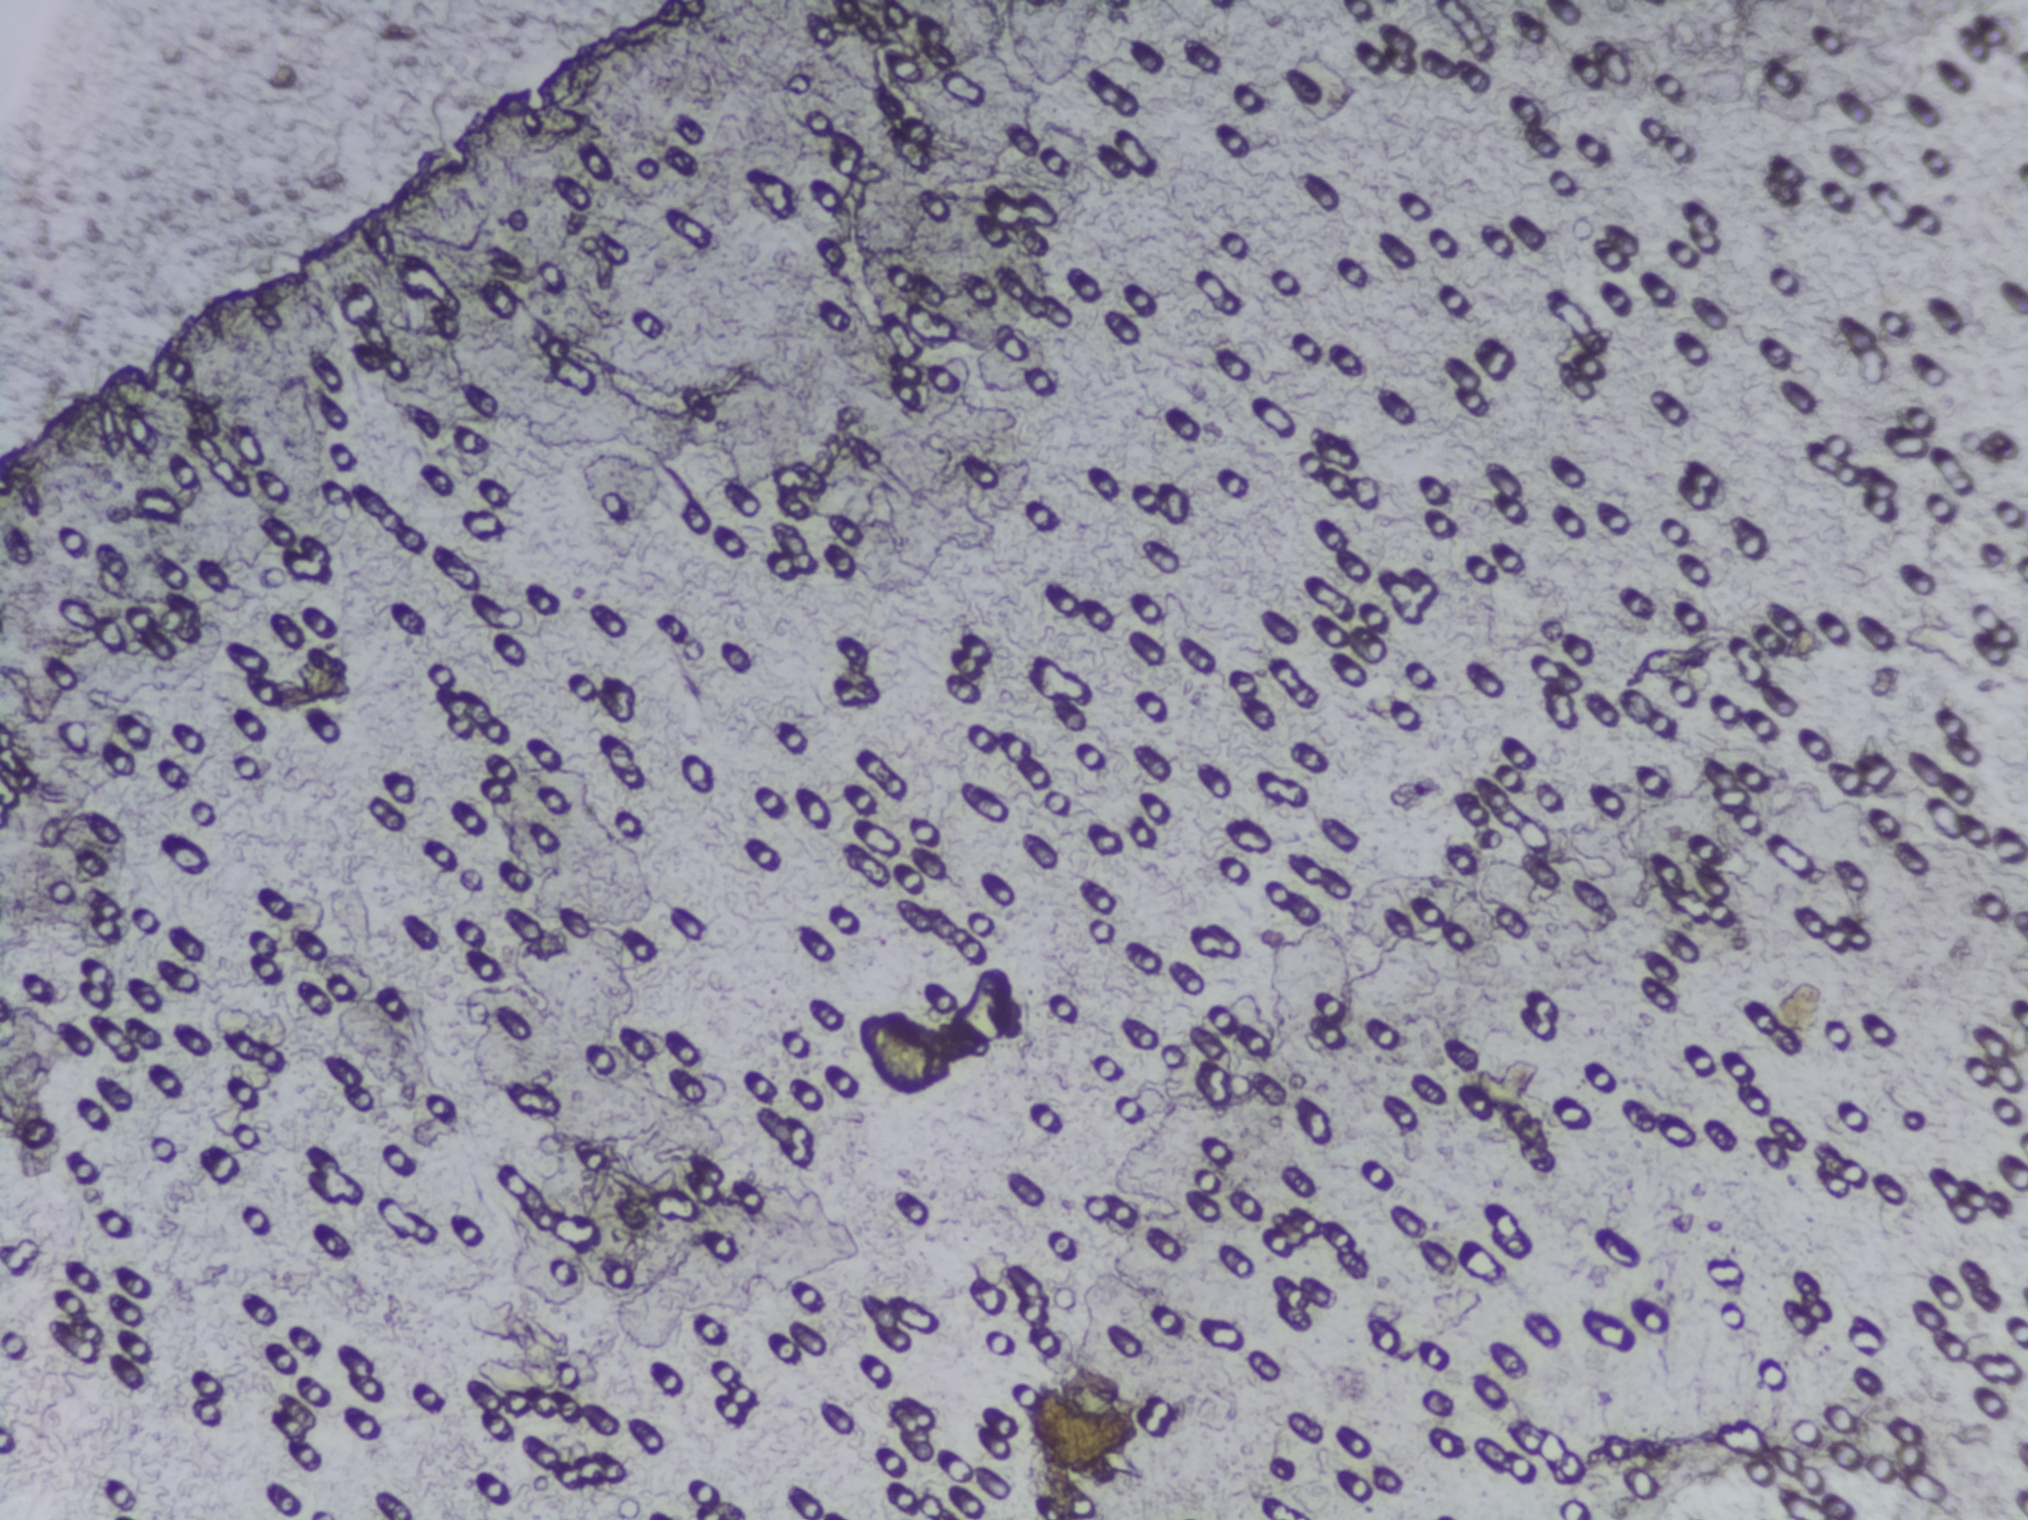
Photomicrograph of a urine filtration membrane, 4× objective. The field of view is about 1.5 mm × 1.1 mm.
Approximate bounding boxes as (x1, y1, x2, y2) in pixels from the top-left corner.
No area of this image was outlined as a Schistosoma egg.